Photograph from an automated digital microscope: urine filter membrane, 4× objective.
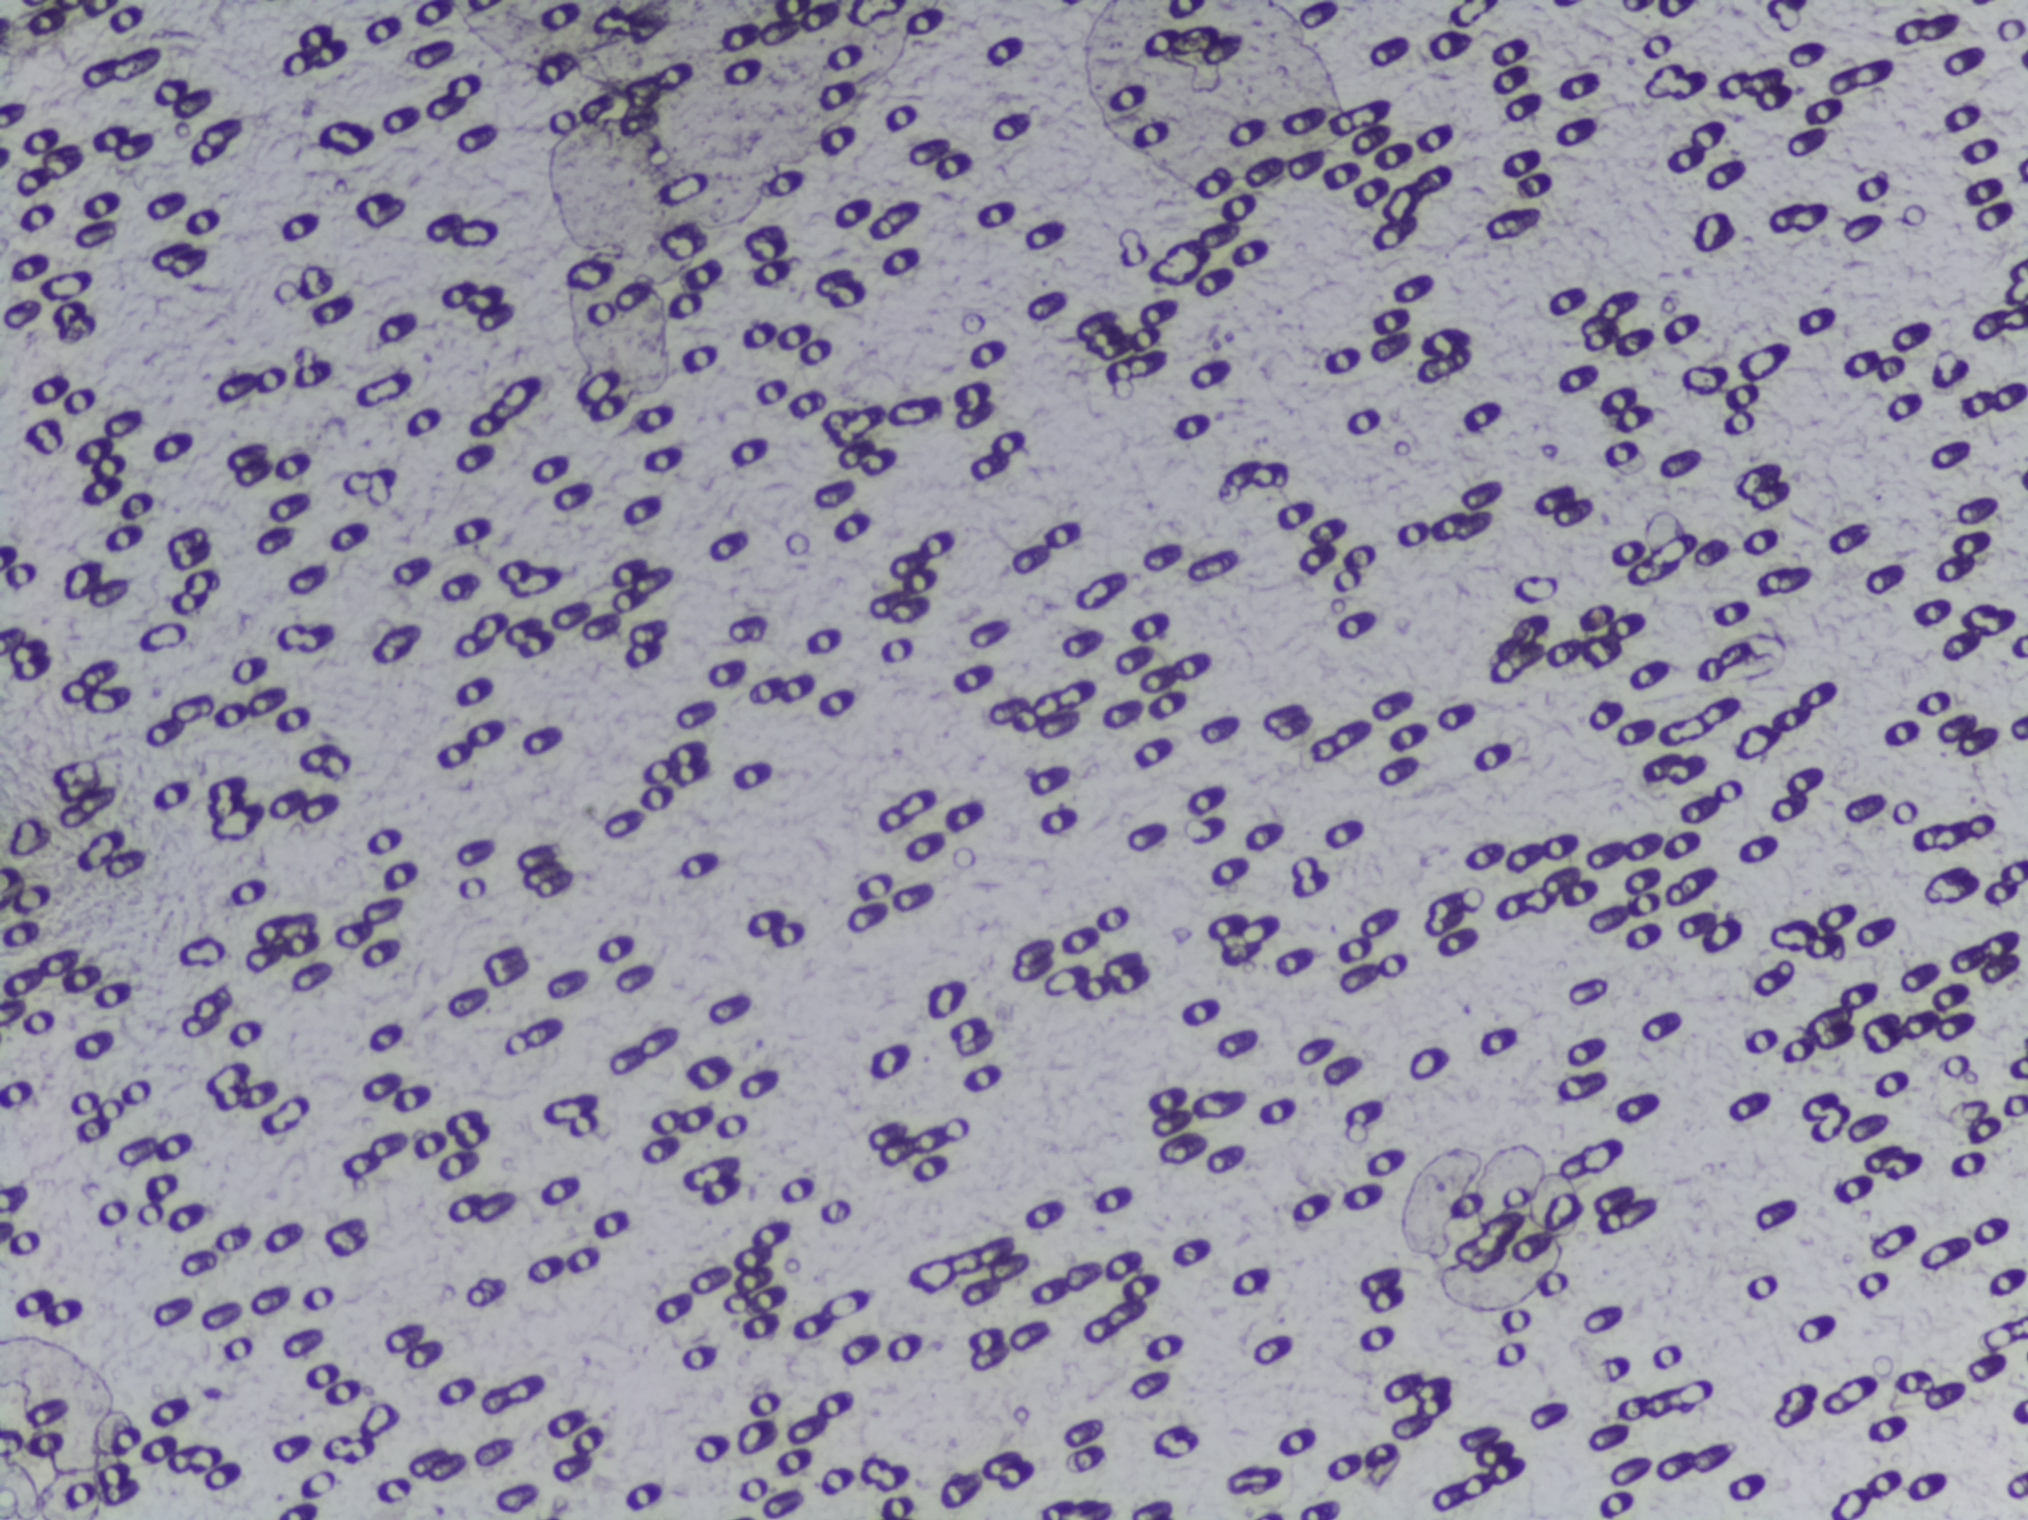
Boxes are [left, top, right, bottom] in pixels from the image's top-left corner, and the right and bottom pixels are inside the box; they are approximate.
The expert annotation marks no Schistosoma egg in this field of view.